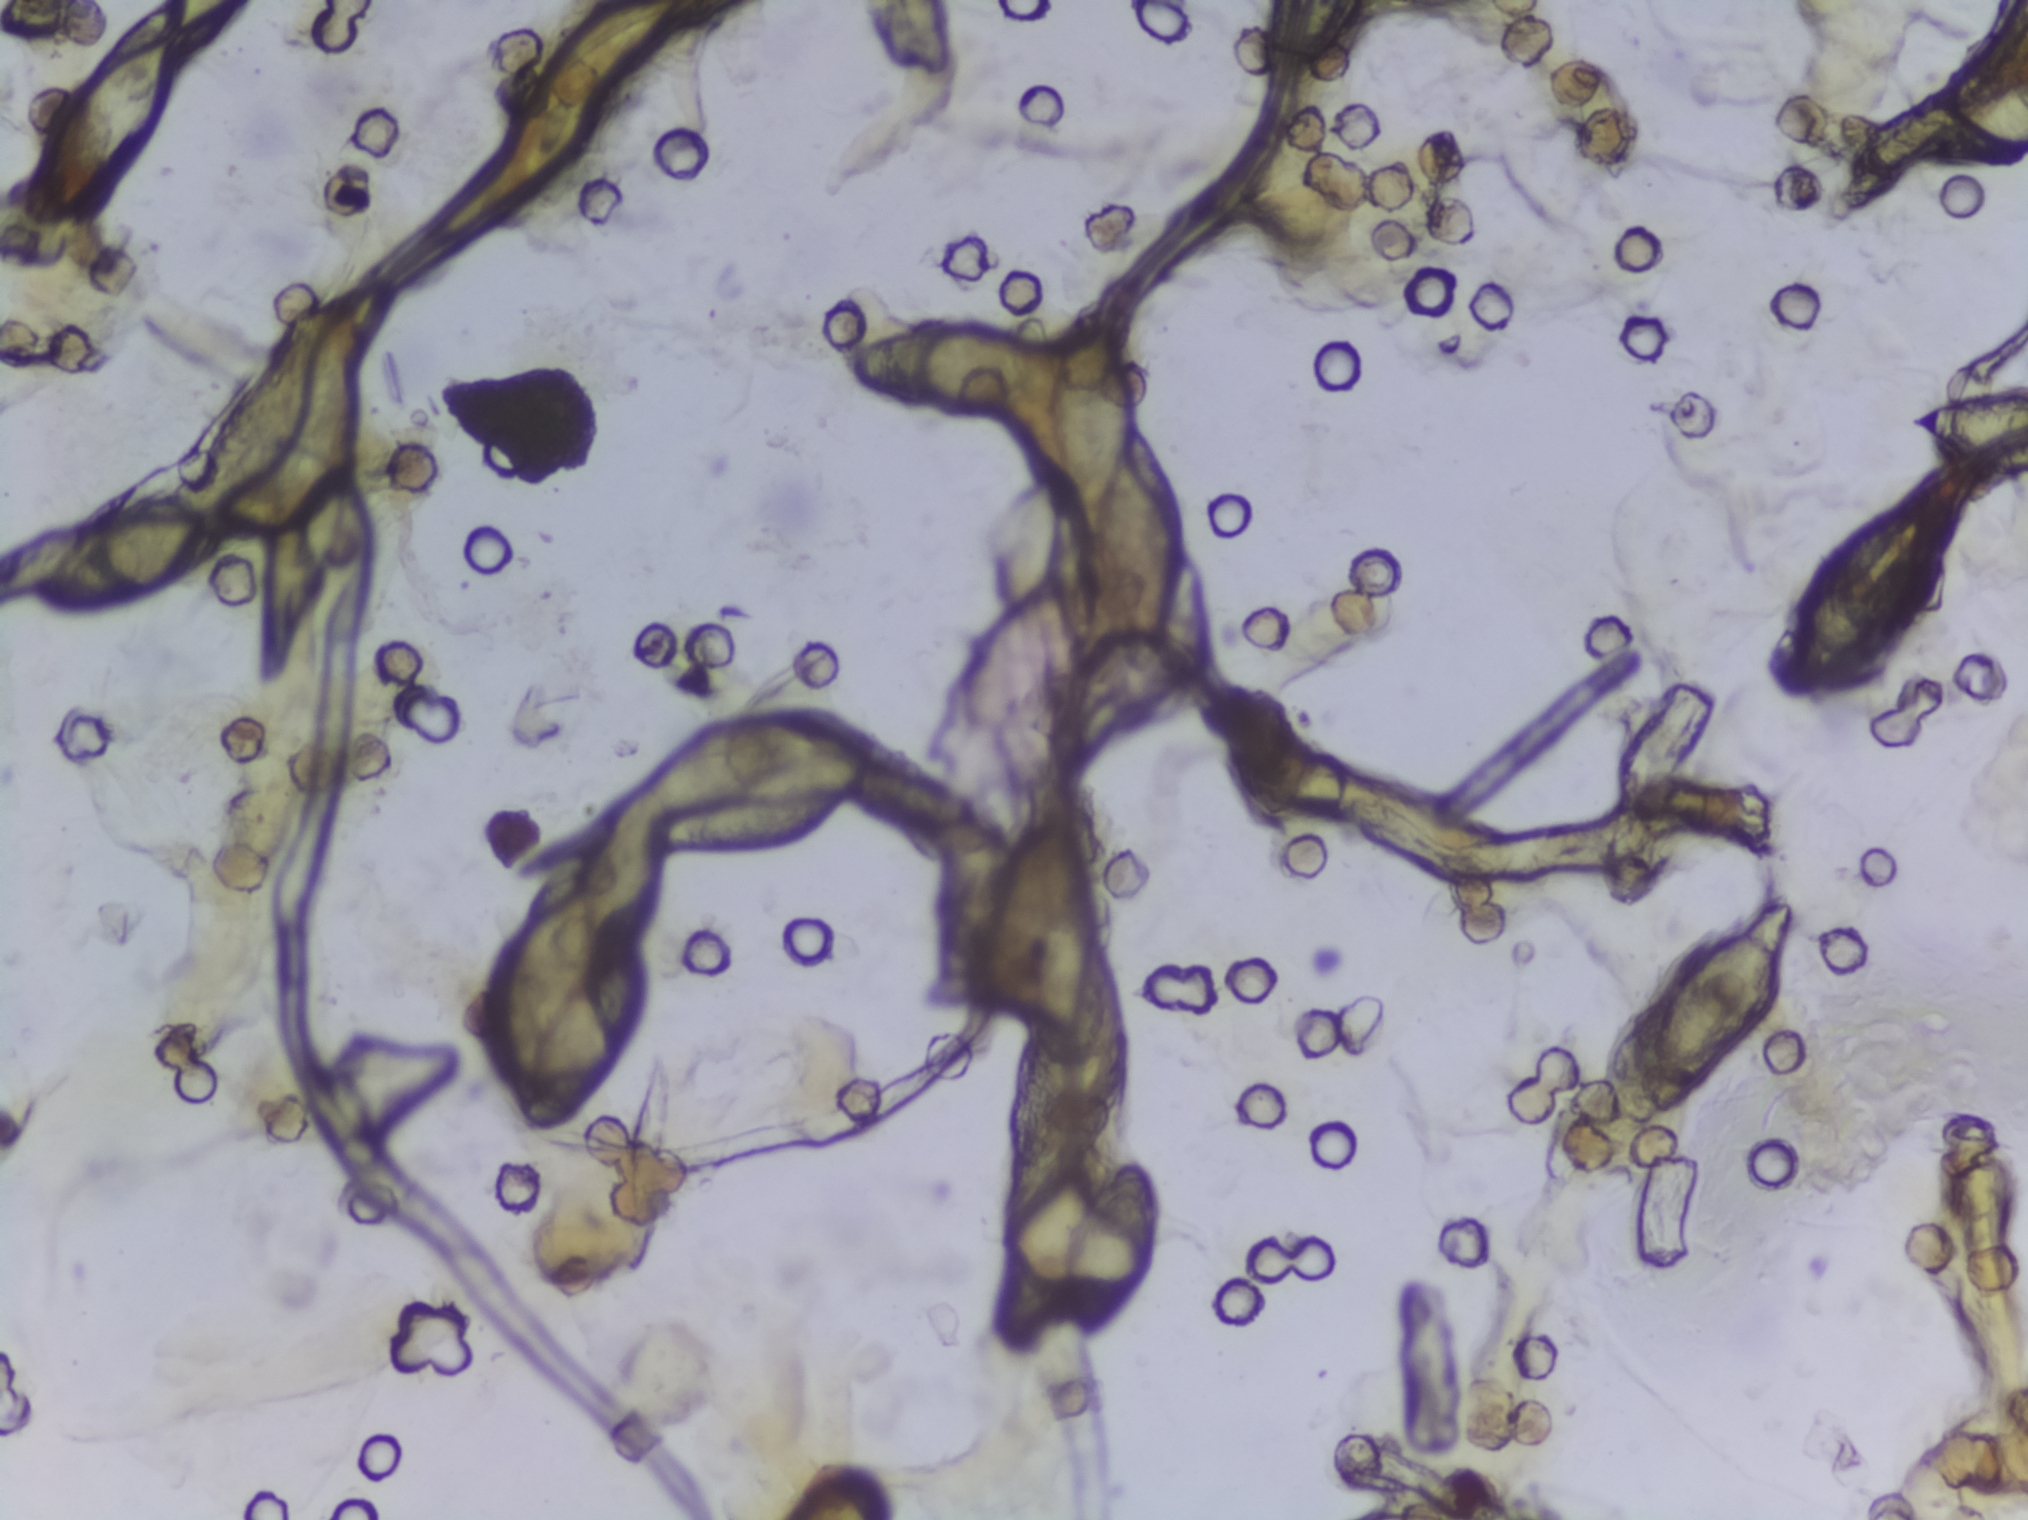
One field of view of a urine filter membrane, 4× objective, 2028 × 1520 pixels.
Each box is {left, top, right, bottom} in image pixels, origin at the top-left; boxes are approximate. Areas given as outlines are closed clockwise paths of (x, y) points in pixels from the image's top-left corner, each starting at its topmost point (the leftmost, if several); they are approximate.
Ten areas of this image are outlined as Schistosoma eggs, from left to right: box {28, 497, 205, 603}; box {29, 4, 177, 221}; box {485, 780, 673, 1130}; box {683, 742, 864, 848}; outline (1087, 312), (1105, 317), (1124, 343), (1136, 375), (1136, 418), (1159, 454), (1180, 517), (1180, 575), (1153, 644), (1125, 643), (1098, 599), (1091, 513), (1059, 476), (1051, 398), (1026, 411), (998, 414), (908, 411), (872, 399), (835, 367), (862, 339), (907, 319), (991, 318), (1037, 331), (1054, 345), (1070, 321); box {986, 1152, 1163, 1351}; box {1638, 902, 1797, 1113}; box {1781, 481, 1954, 690}; box {1842, 91, 1972, 196}; box {1912, 386, 2027, 487} (reaching the right edge of the frame). A single outlined area may contain several eggs.